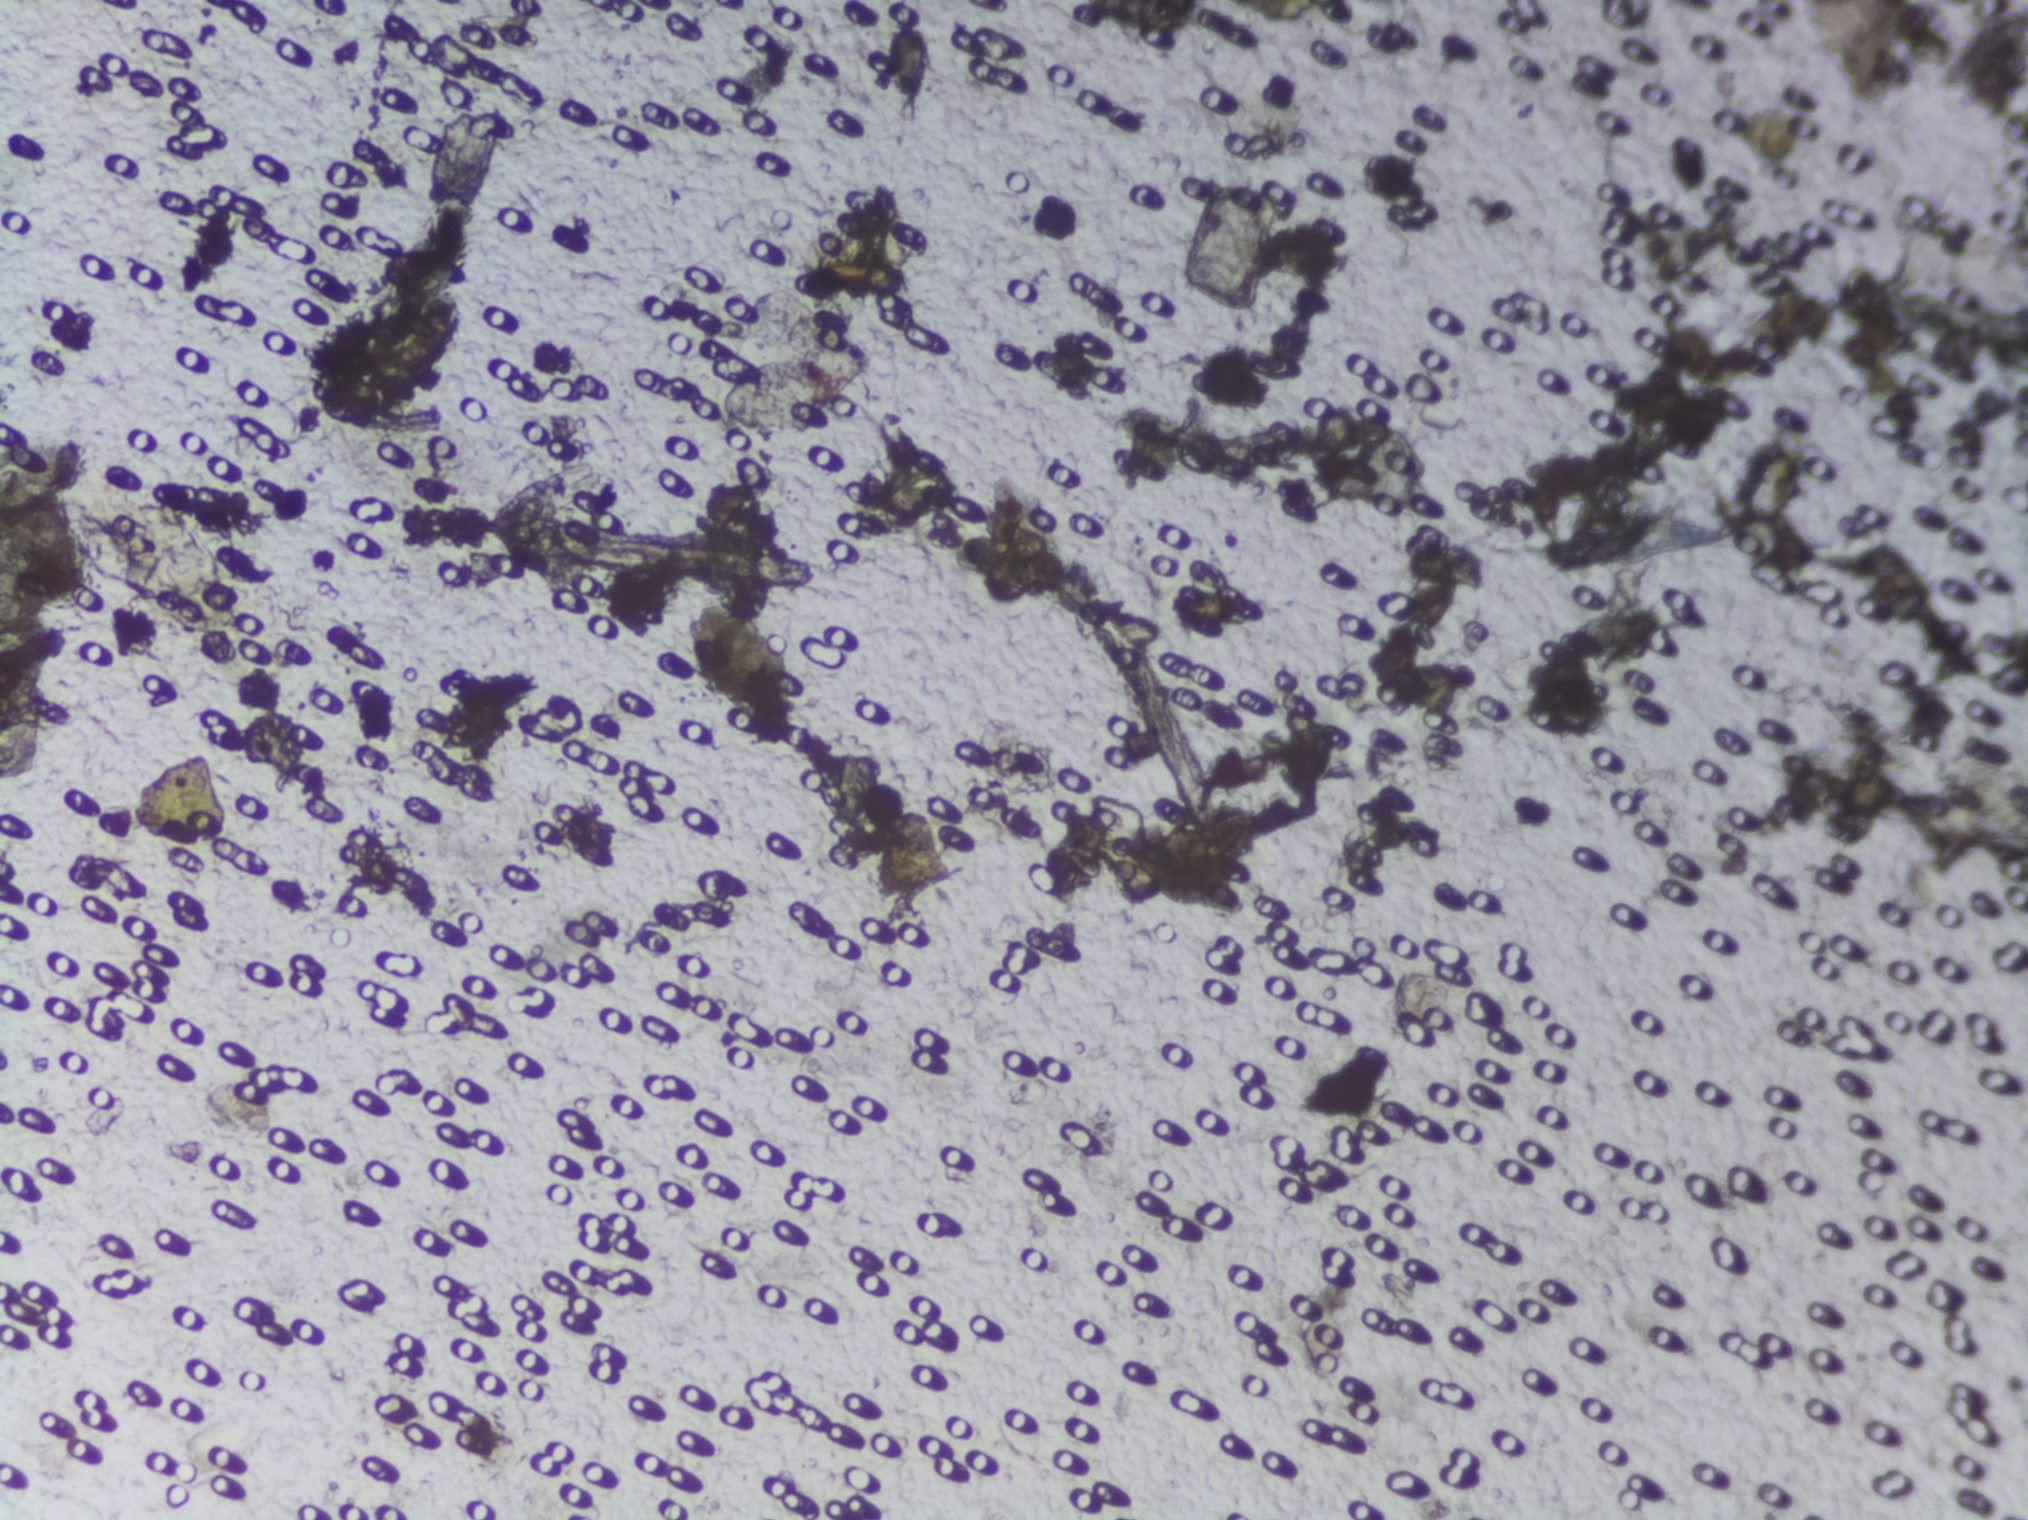
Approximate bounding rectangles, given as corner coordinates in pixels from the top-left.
The expert annotation marks no Schistosoma egg in this field of view.
Urine filtration membrane under a 4× objective, photographed by an automated digital microscope.